Urine filtration membrane under a 4× objective, photographed by an automated digital microscope. Field of view: about 1.5 mm wide and 1.1 mm high.
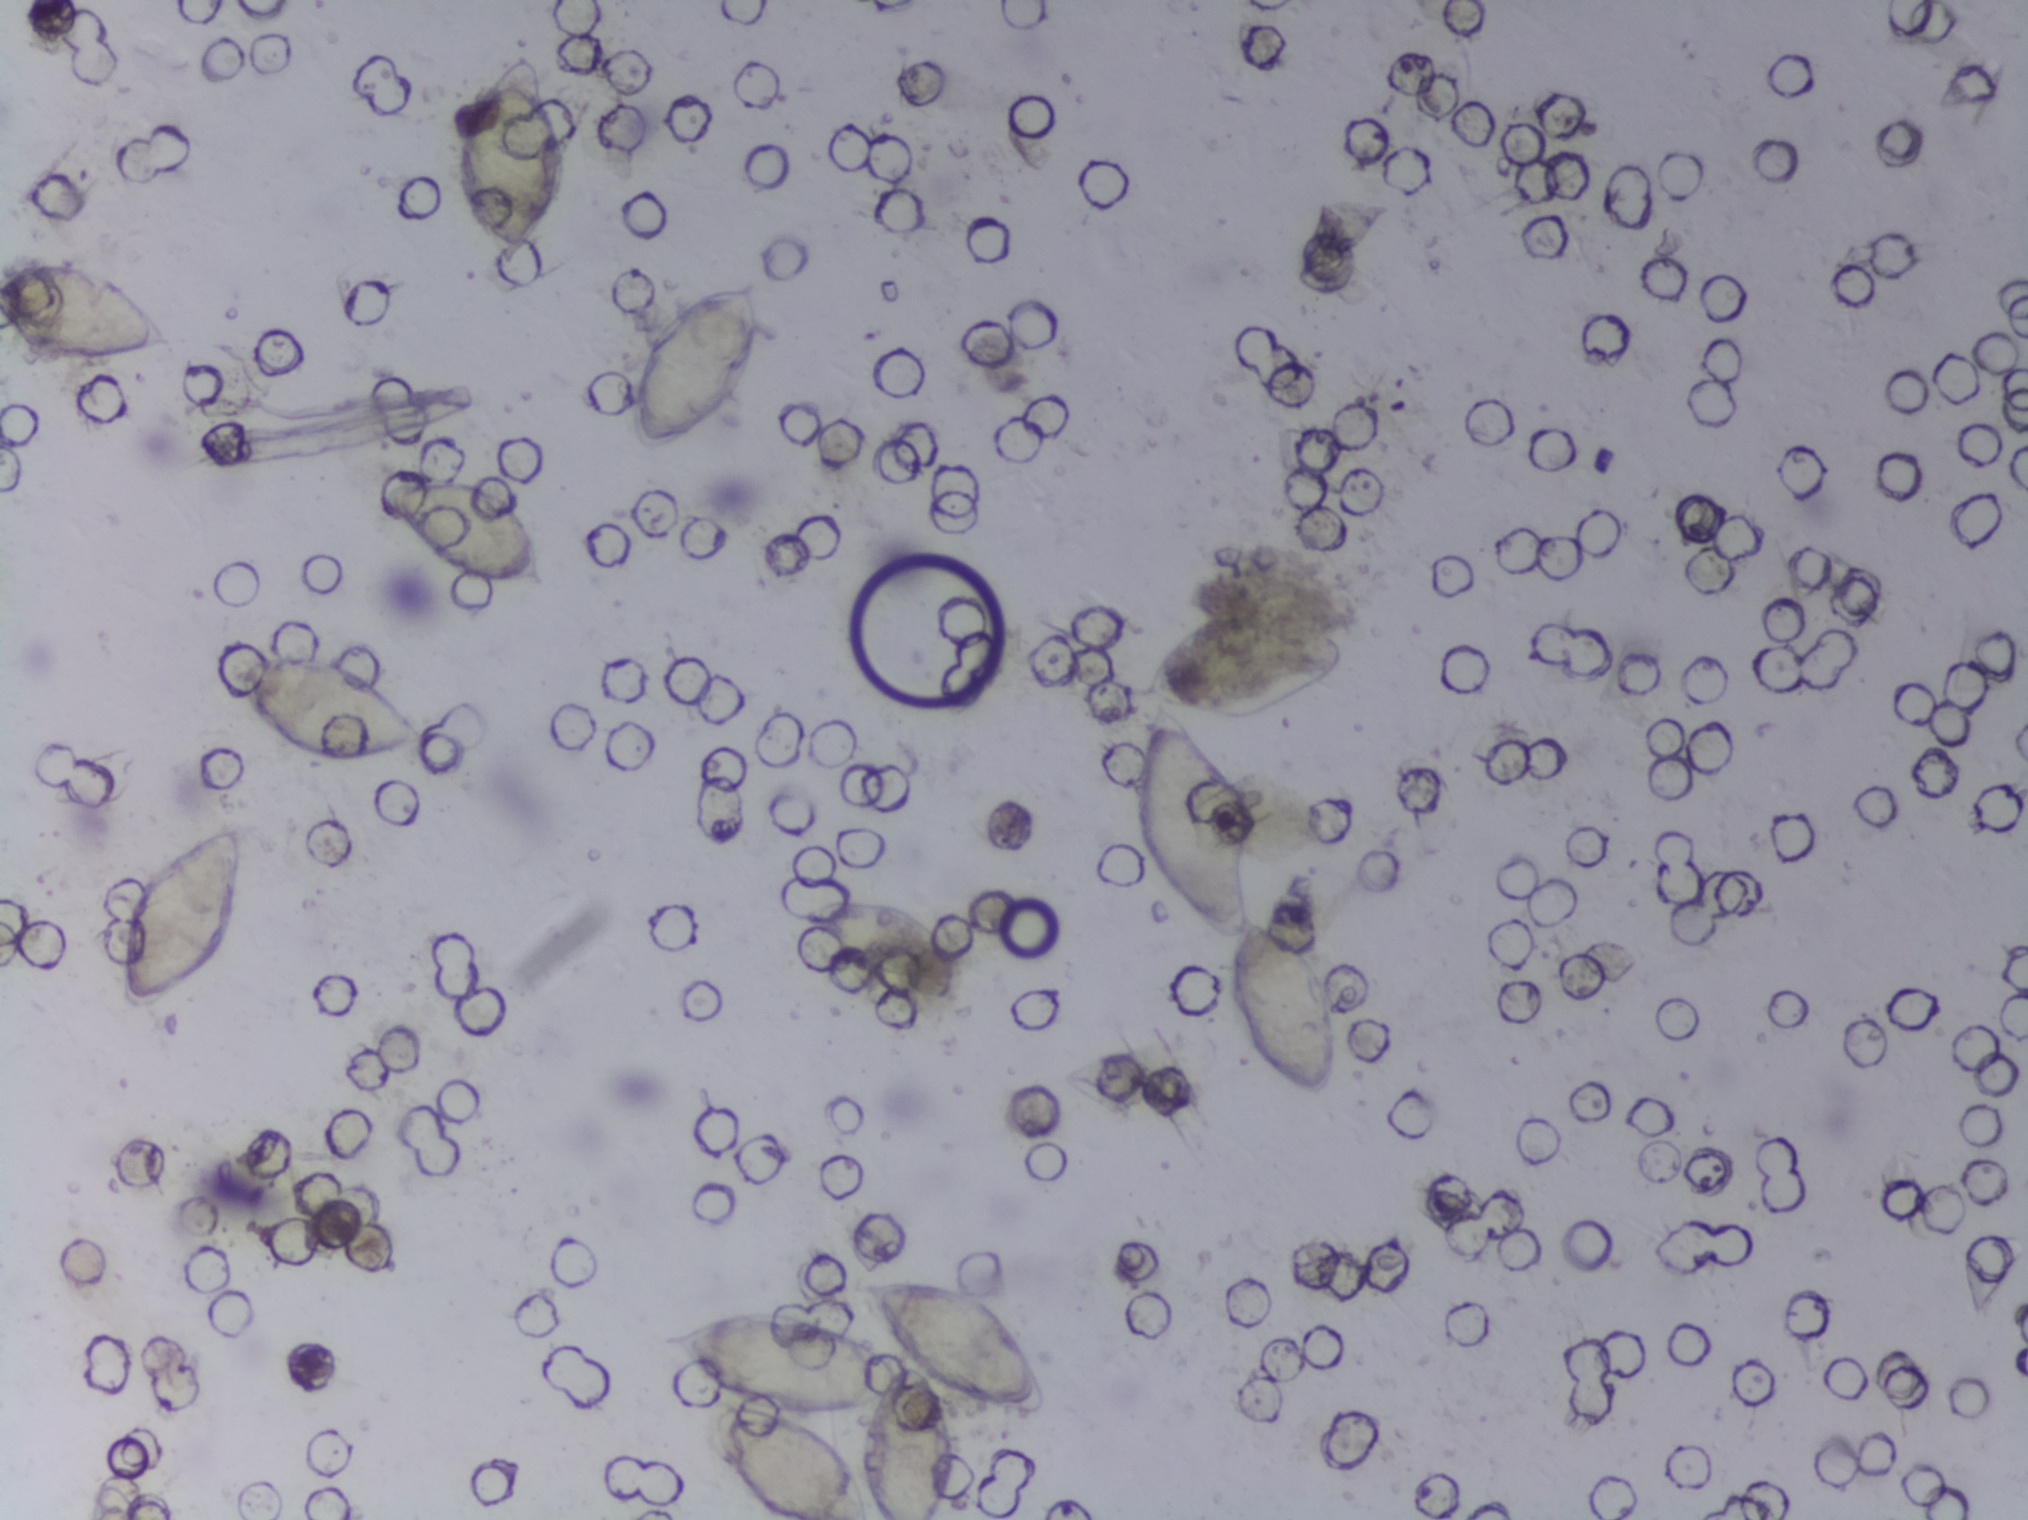
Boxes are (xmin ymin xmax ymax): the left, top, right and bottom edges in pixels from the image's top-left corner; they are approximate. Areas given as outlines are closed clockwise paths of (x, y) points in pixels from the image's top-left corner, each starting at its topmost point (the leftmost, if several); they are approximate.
Outlined Schistosoma egg areas, left to right:
1. box (xmin=0 ymin=257 xmax=172 ymax=367) (reaching the left edge of the frame)
2. box (xmin=116 ymin=819 xmax=243 ymax=1014)
3. box (xmin=234 ymin=647 xmax=426 ymax=770)
4. box (xmin=383 ymin=476 xmax=552 ymax=593)
5. box (xmin=455 ymin=48 xmax=569 ymax=271)
6. box (xmin=623 ymin=274 xmax=765 ymax=453)
7. box (xmin=660 ymin=1277 xmax=1047 ymax=1519) (a cluster of eggs; reaching the bottom edge of the frame)
8. box (xmin=797 ymin=897 xmax=957 ymax=994)
9. outline (1282, 605), (1322, 618), (1349, 640), (1353, 666), (1343, 681), (1304, 704), (1237, 725), (1188, 716), (1239, 780), (1253, 809), (1256, 917), (1289, 932), (1331, 983), (1339, 1075), (1324, 1097), (1314, 1098), (1292, 1094), (1249, 1054), (1229, 994), (1231, 942), (1178, 910), (1144, 862), (1130, 820), (1138, 744), (1150, 707), (1135, 696), (1144, 665), (1176, 630), (1208, 613) (a cluster of eggs)
An outlined area can hold more than one egg.